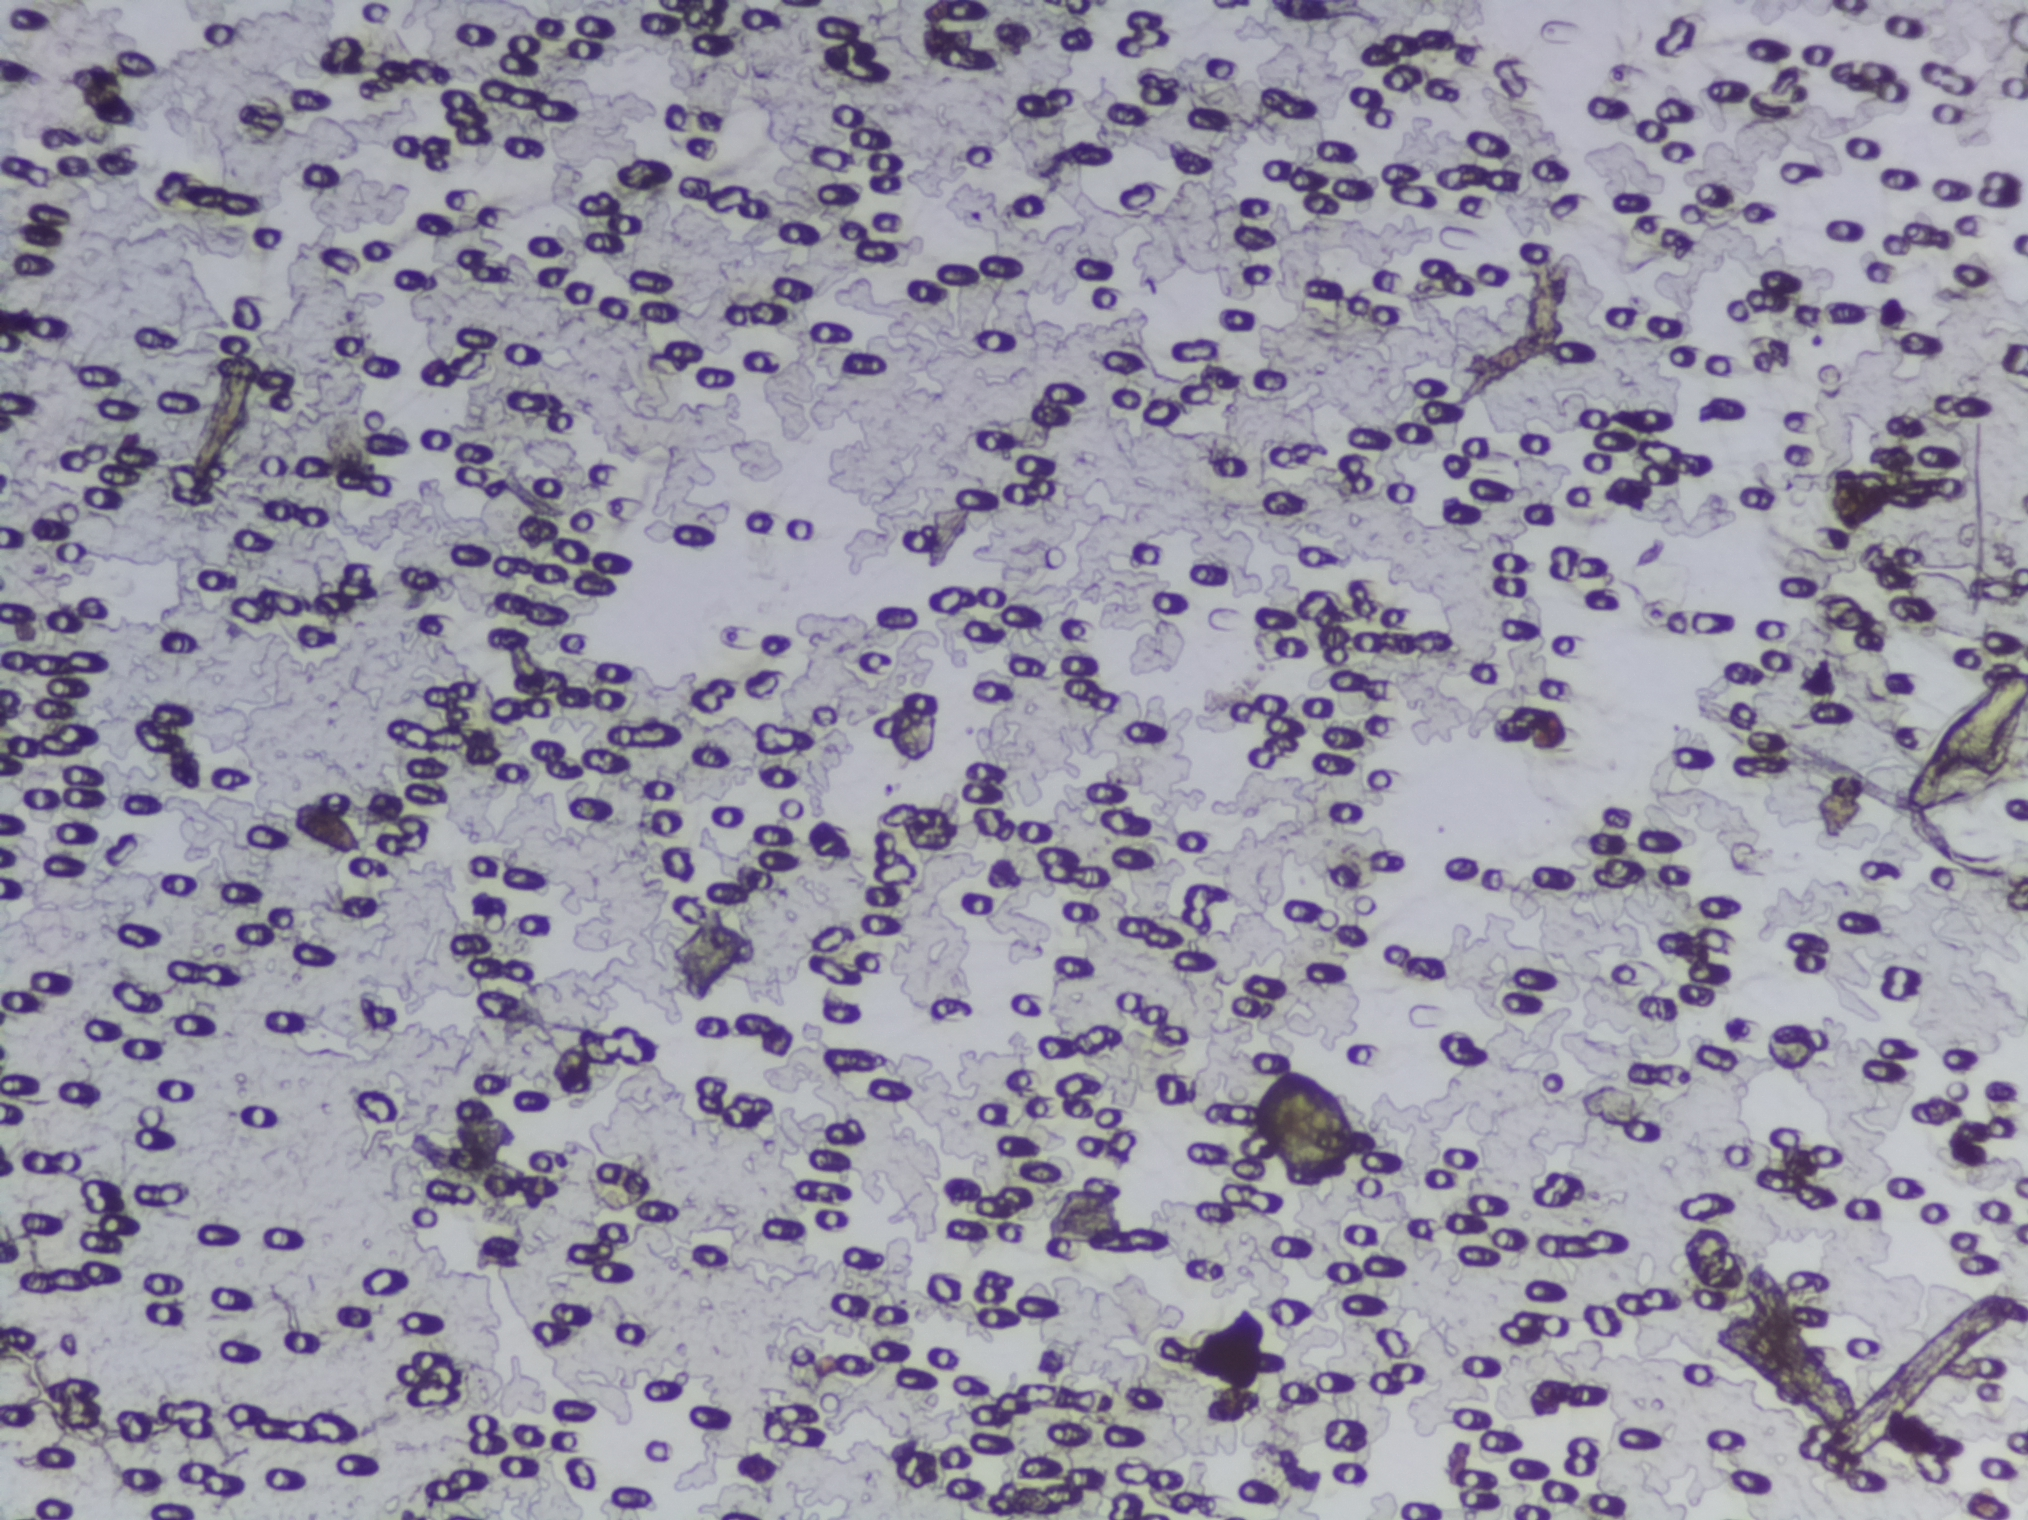
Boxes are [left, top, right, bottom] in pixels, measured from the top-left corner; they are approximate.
Schistosoma eggs are outlined in the expert annotation at [1896, 647, 2027, 822] (reaching the right edge of the frame). A single outlined area may contain several eggs.
Urine filter membrane photographed through a 4× microscope objective.